Urine filter membrane photographed through a 4× microscope objective.
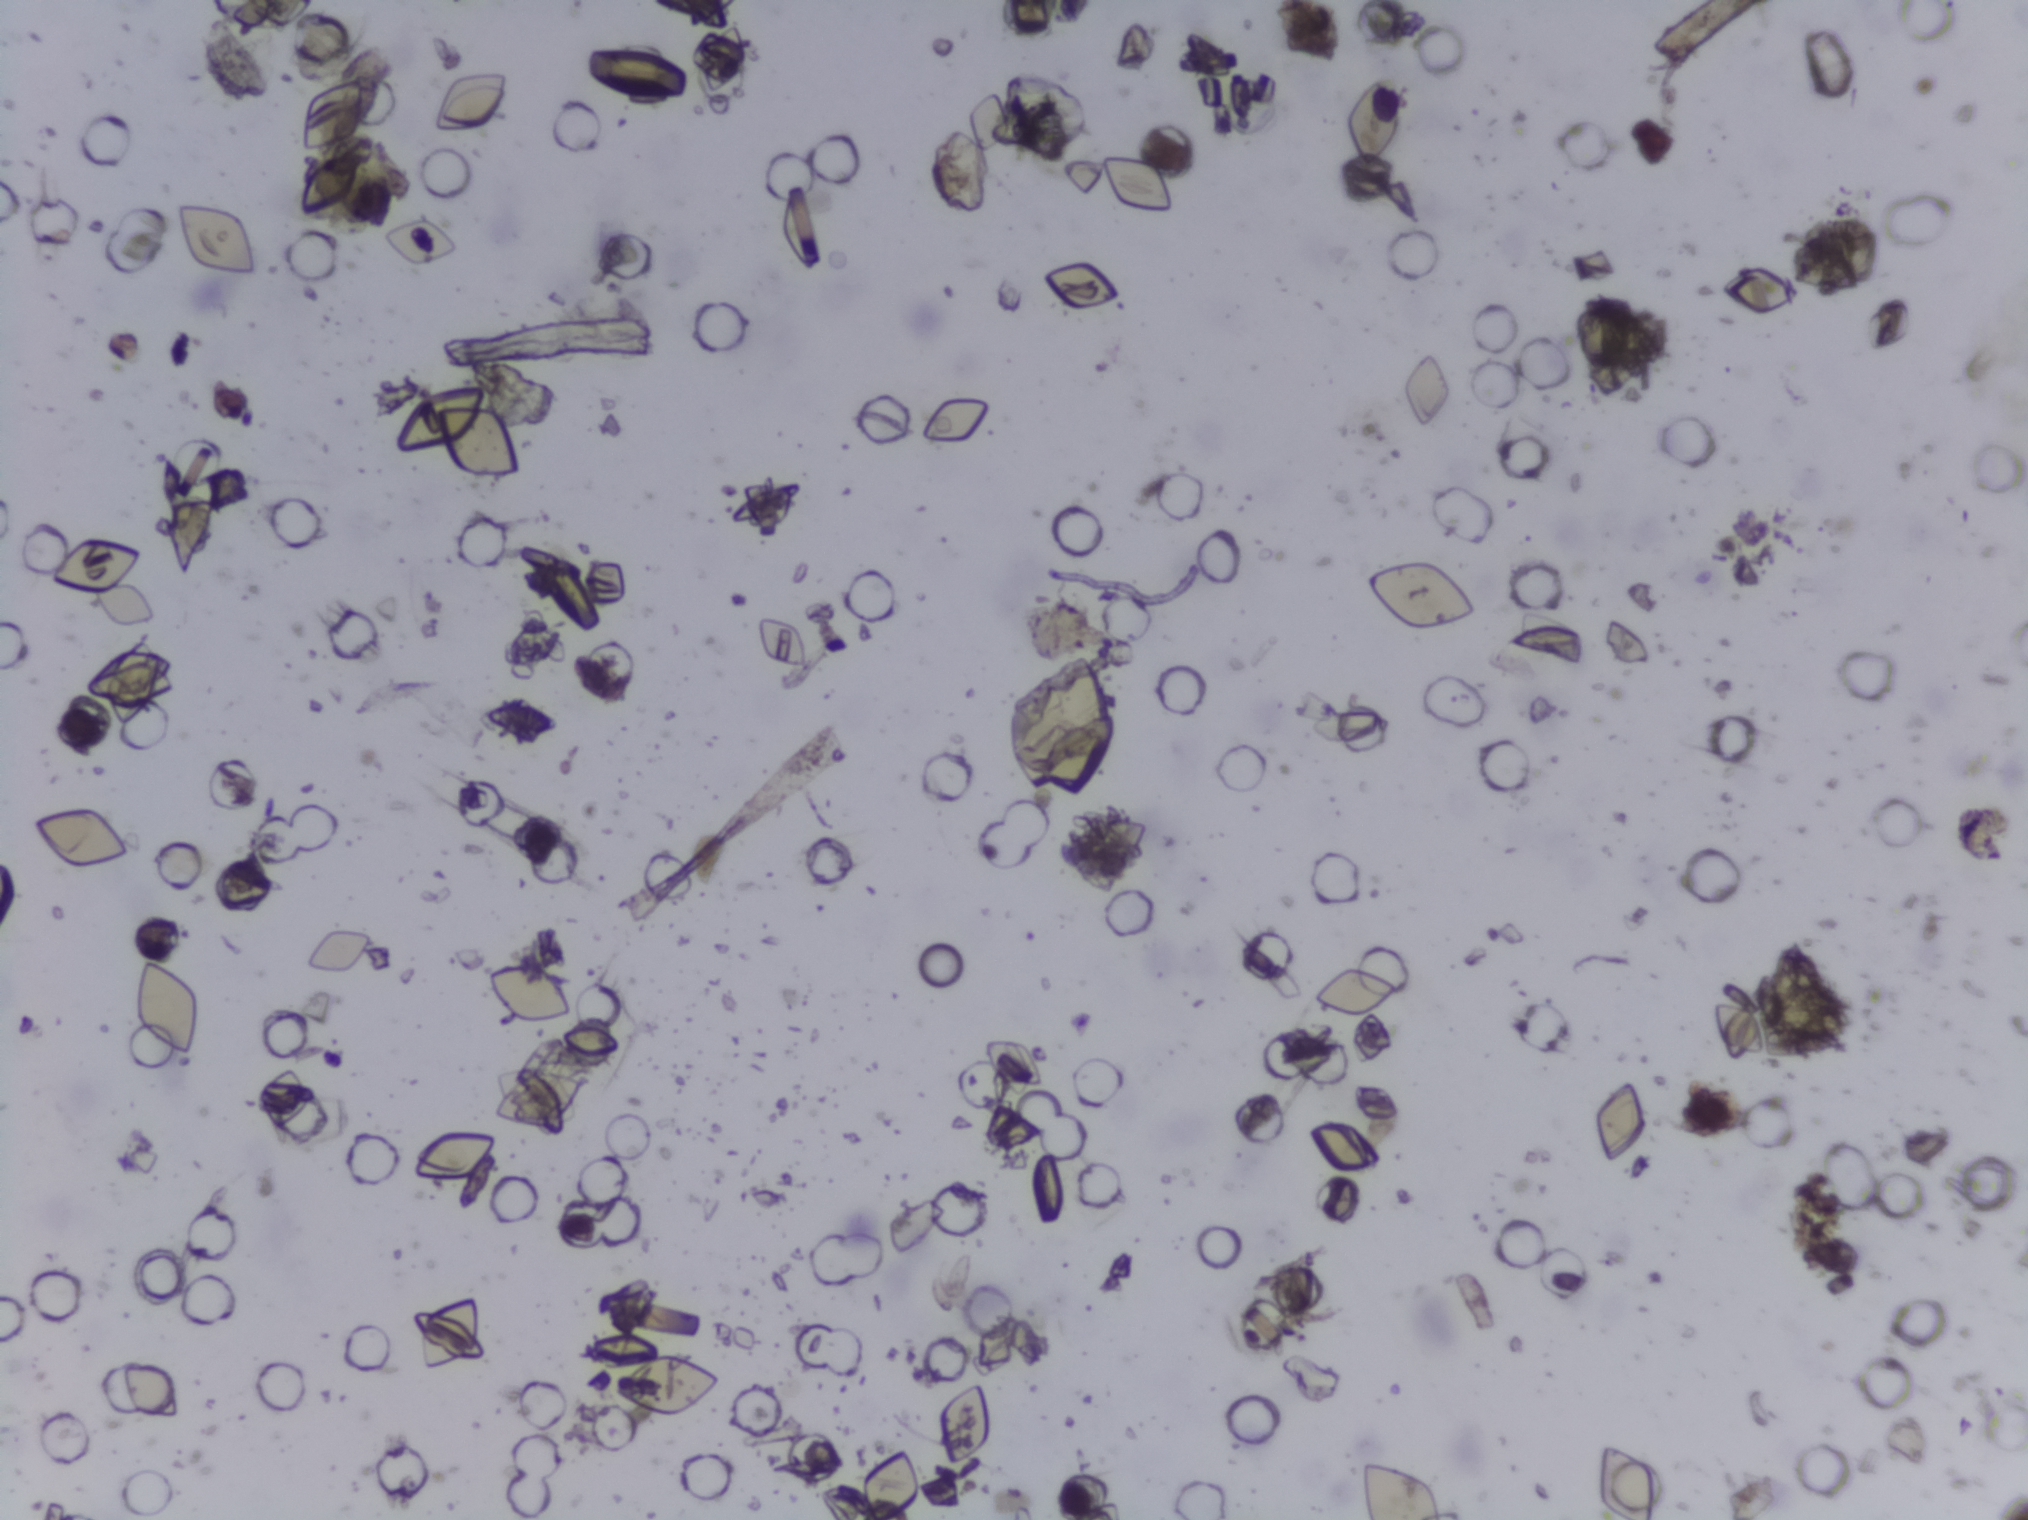
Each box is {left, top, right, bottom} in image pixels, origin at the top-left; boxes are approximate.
The expert annotation outlines no Schistosoma egg in this image.